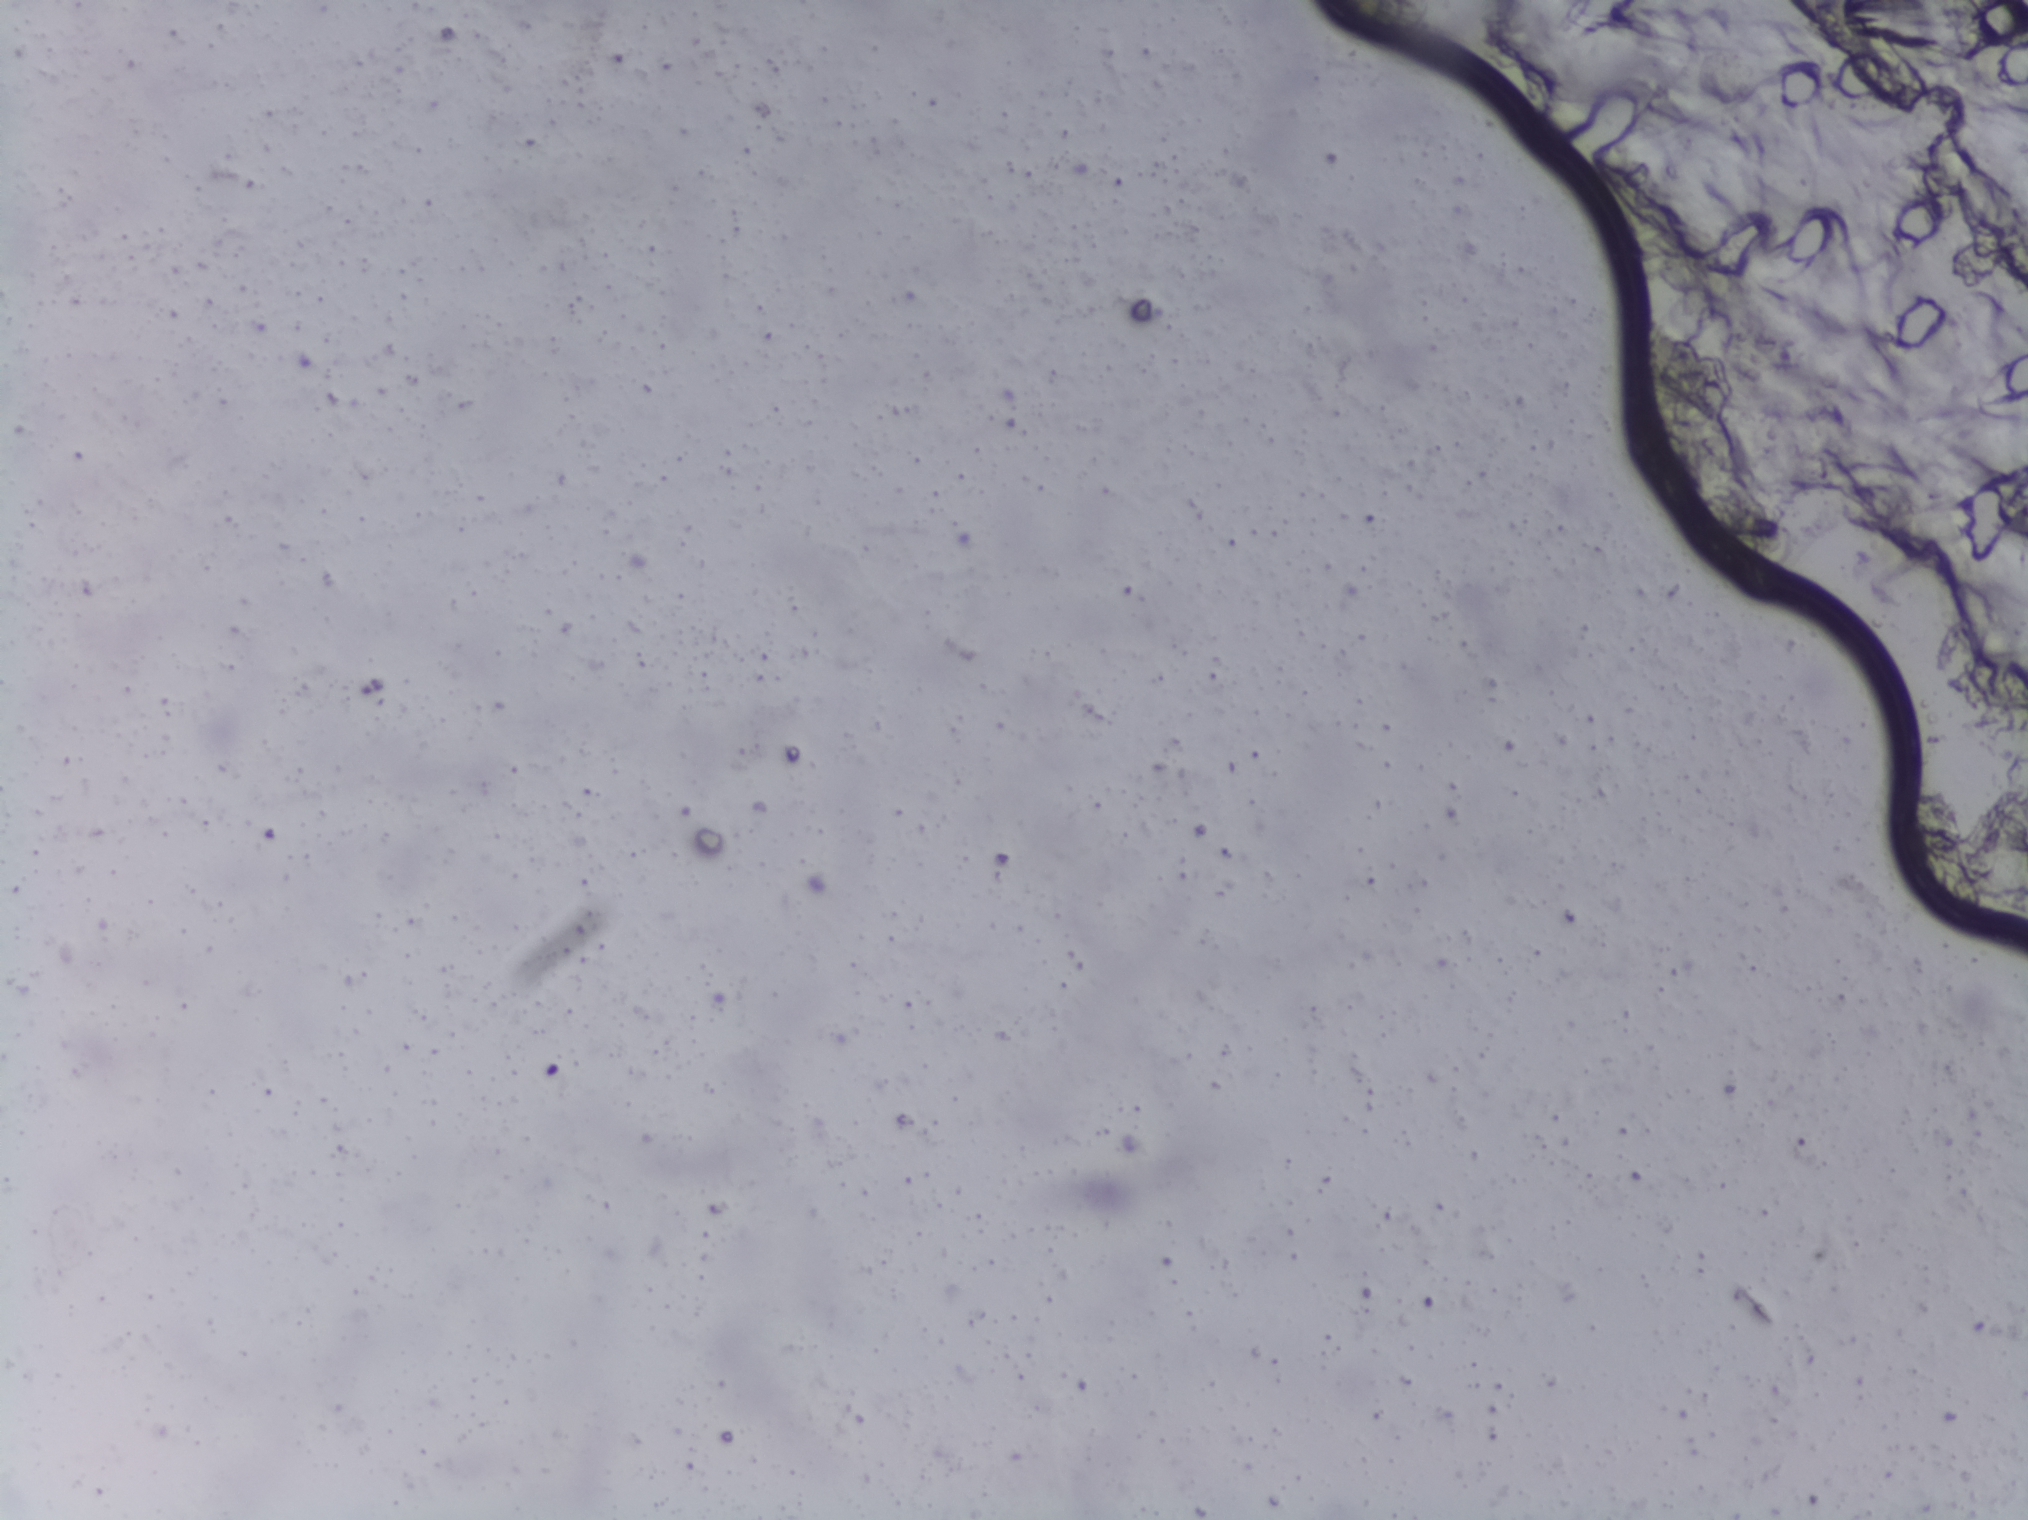
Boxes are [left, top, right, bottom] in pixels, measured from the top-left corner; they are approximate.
No Schistosoma egg is outlined in this image's expert annotation.
Urine filtration membrane under a 4× objective, photographed by an automated digital microscope.